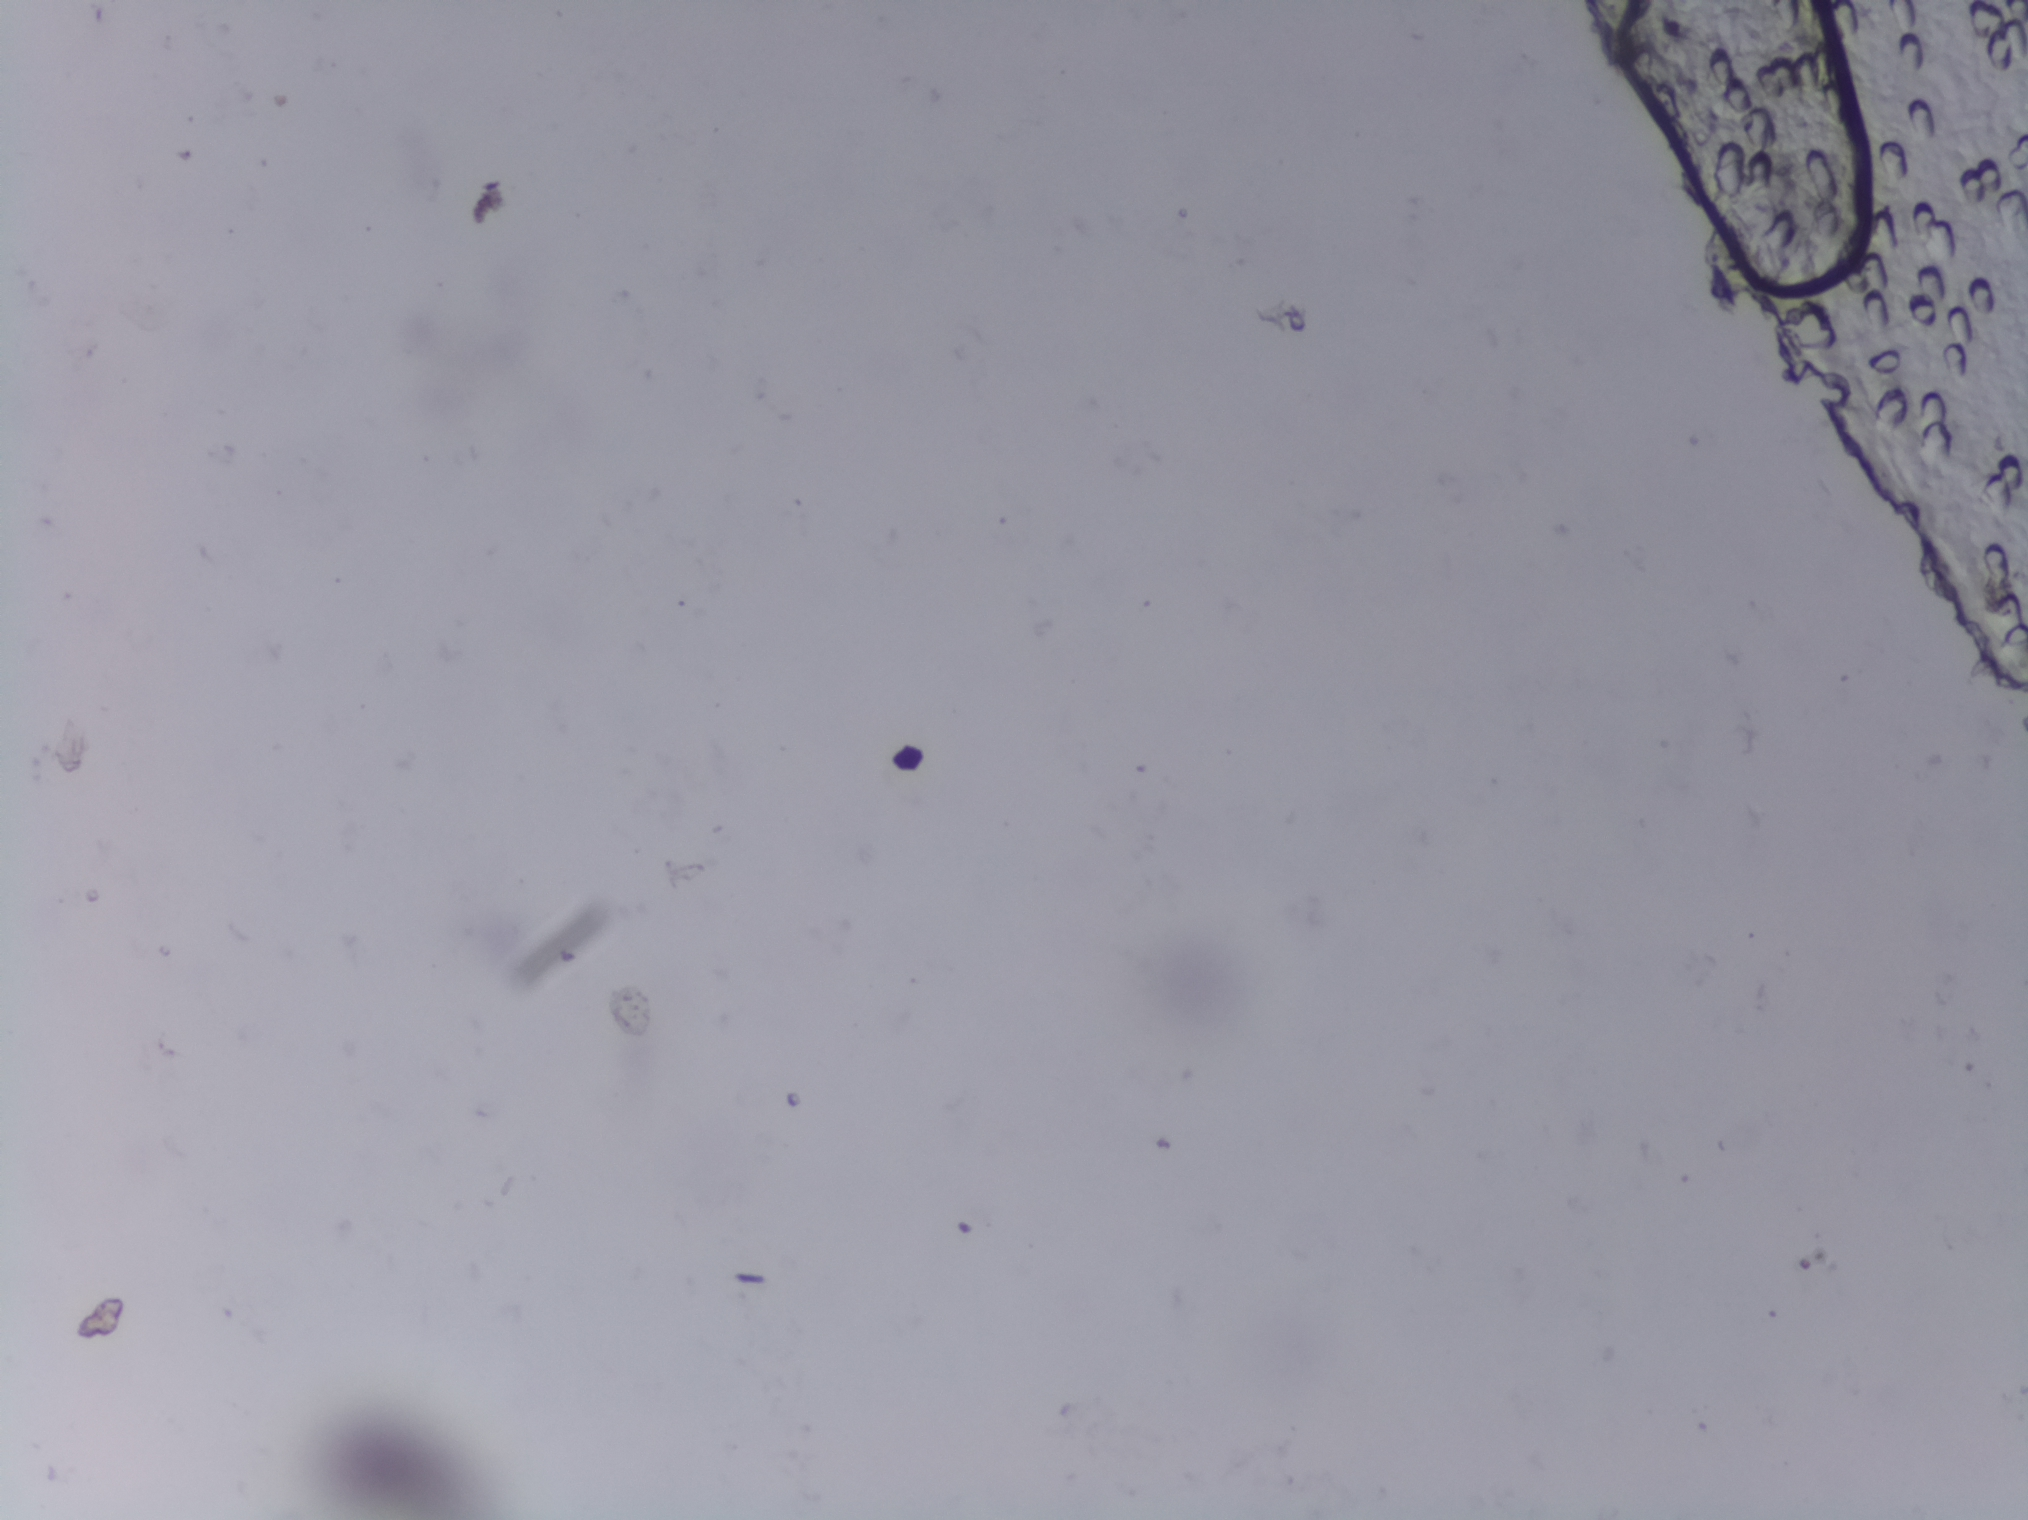
Microscope photograph (4× objective) of a membrane that a urine sample was filtered through. Field of view: about 1.5 mm wide and 1.1 mm high.
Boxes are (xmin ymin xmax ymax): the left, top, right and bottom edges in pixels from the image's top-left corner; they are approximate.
Schistosoma eggs: none outlined.